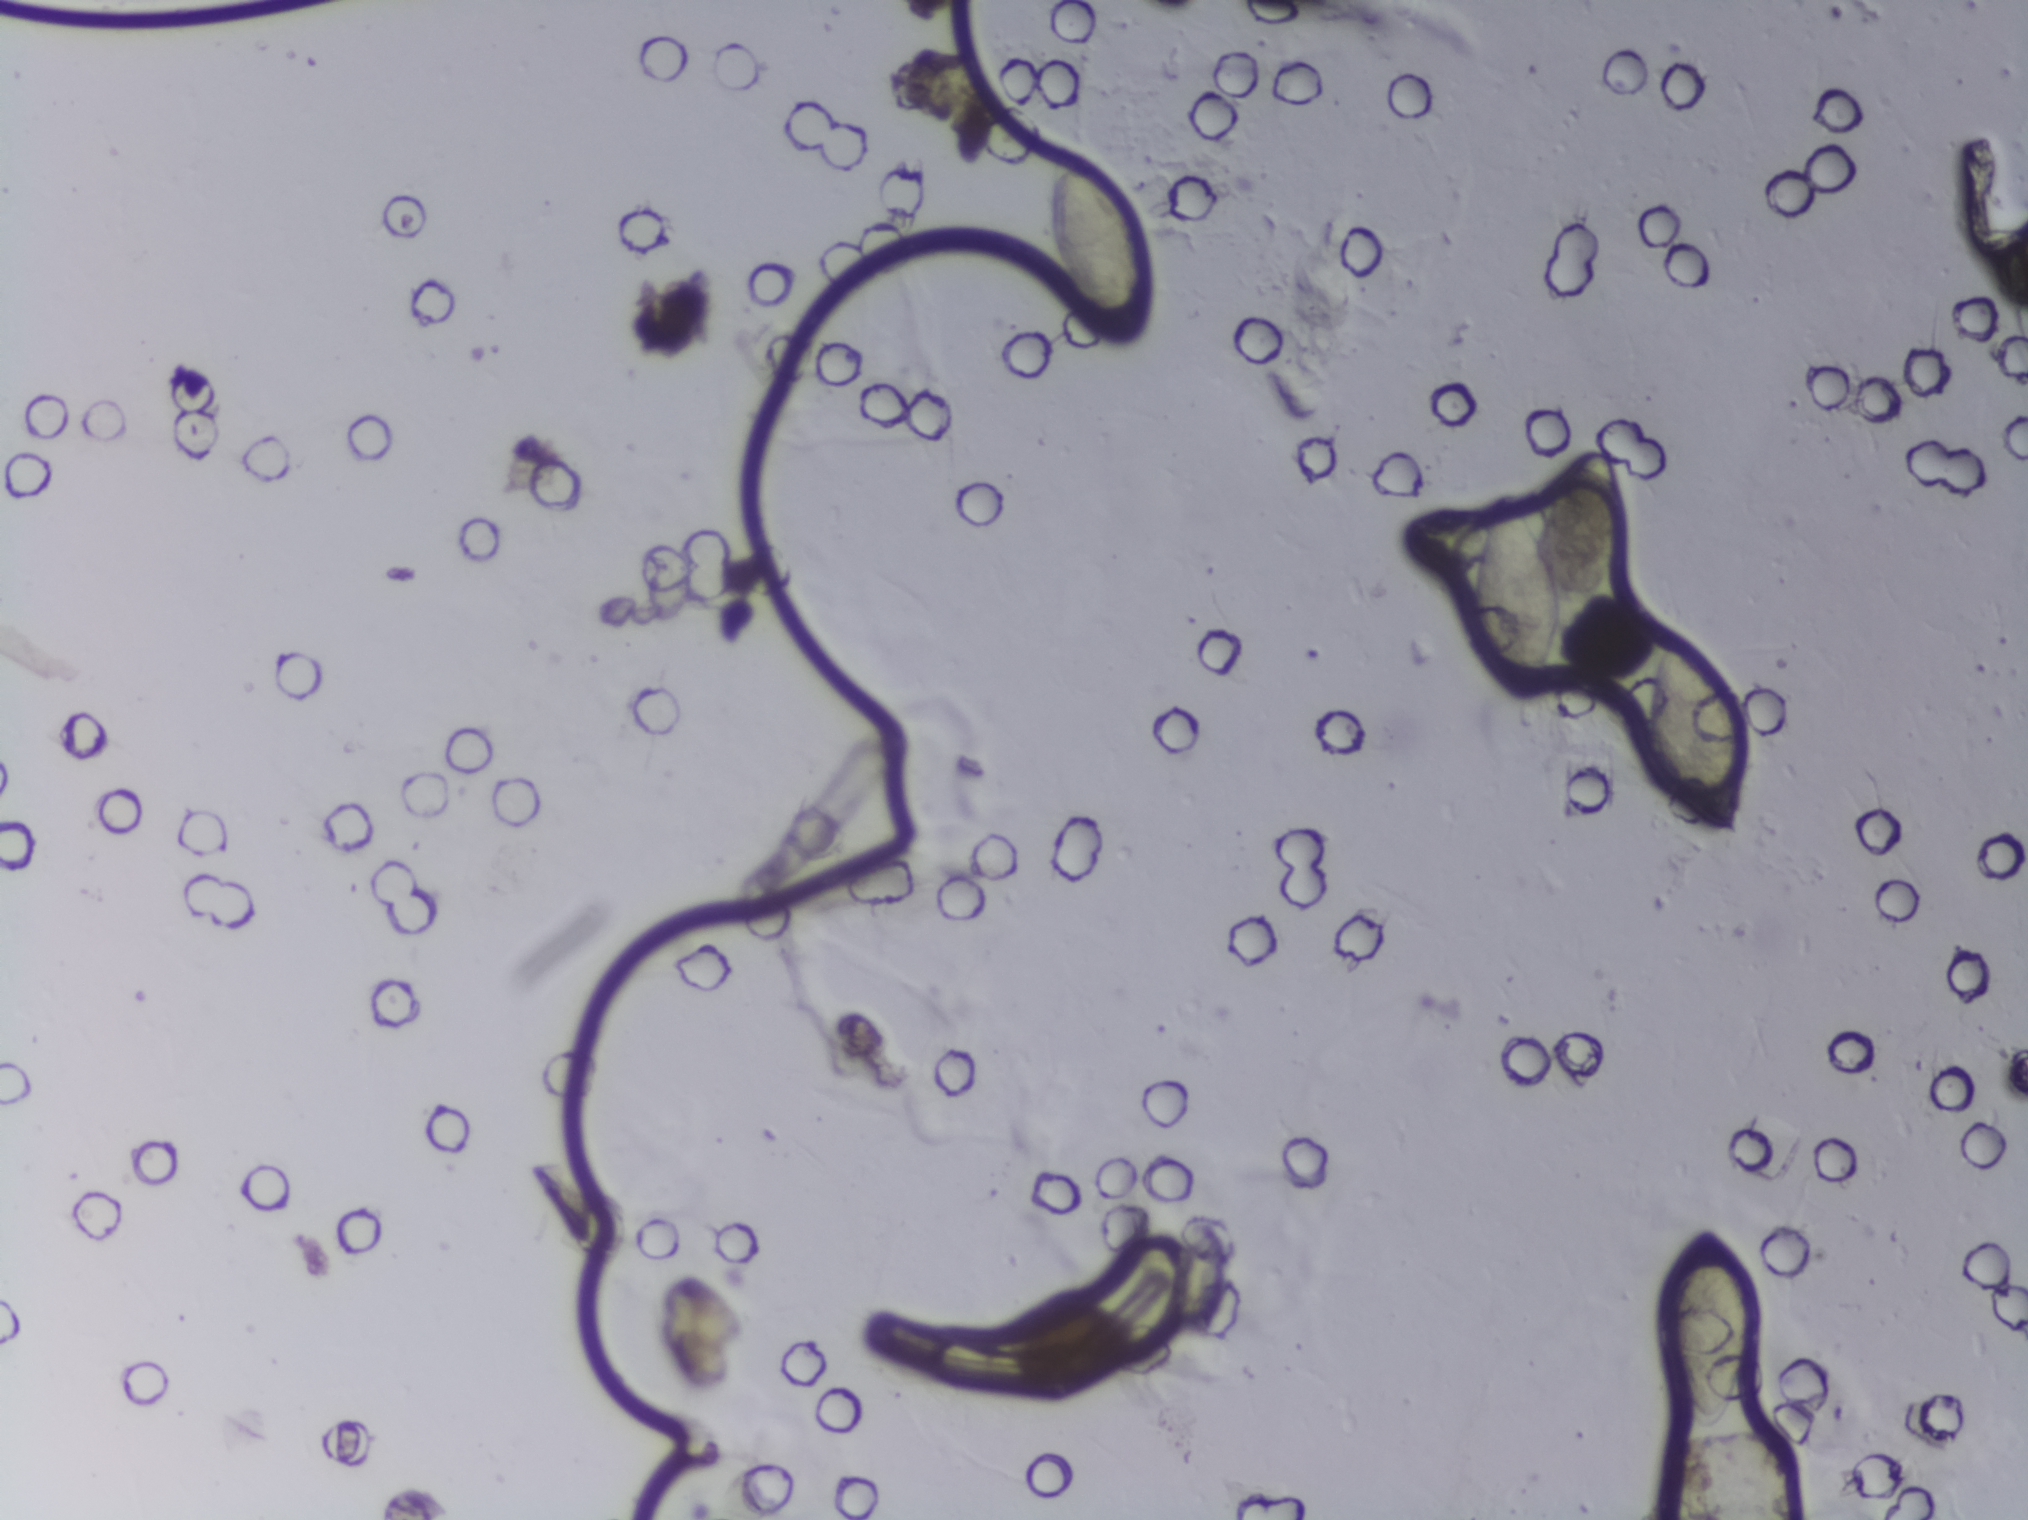
Photograph from an automated digital microscope: urine filter membrane, 4× objective. The field of view is about 1.5 mm × 1.1 mm.
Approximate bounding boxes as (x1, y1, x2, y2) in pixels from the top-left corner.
Schistosoma eggs are outlined in four areas of this image, listed from left to right: (1044, 149, 1151, 354); (1461, 443, 1629, 706); (1639, 635, 1747, 841); (1652, 1224, 1759, 1433). An outlined area can hold more than one egg. Any one outlined egg may, rarely, be S. mansoni rather than S. haematobium.